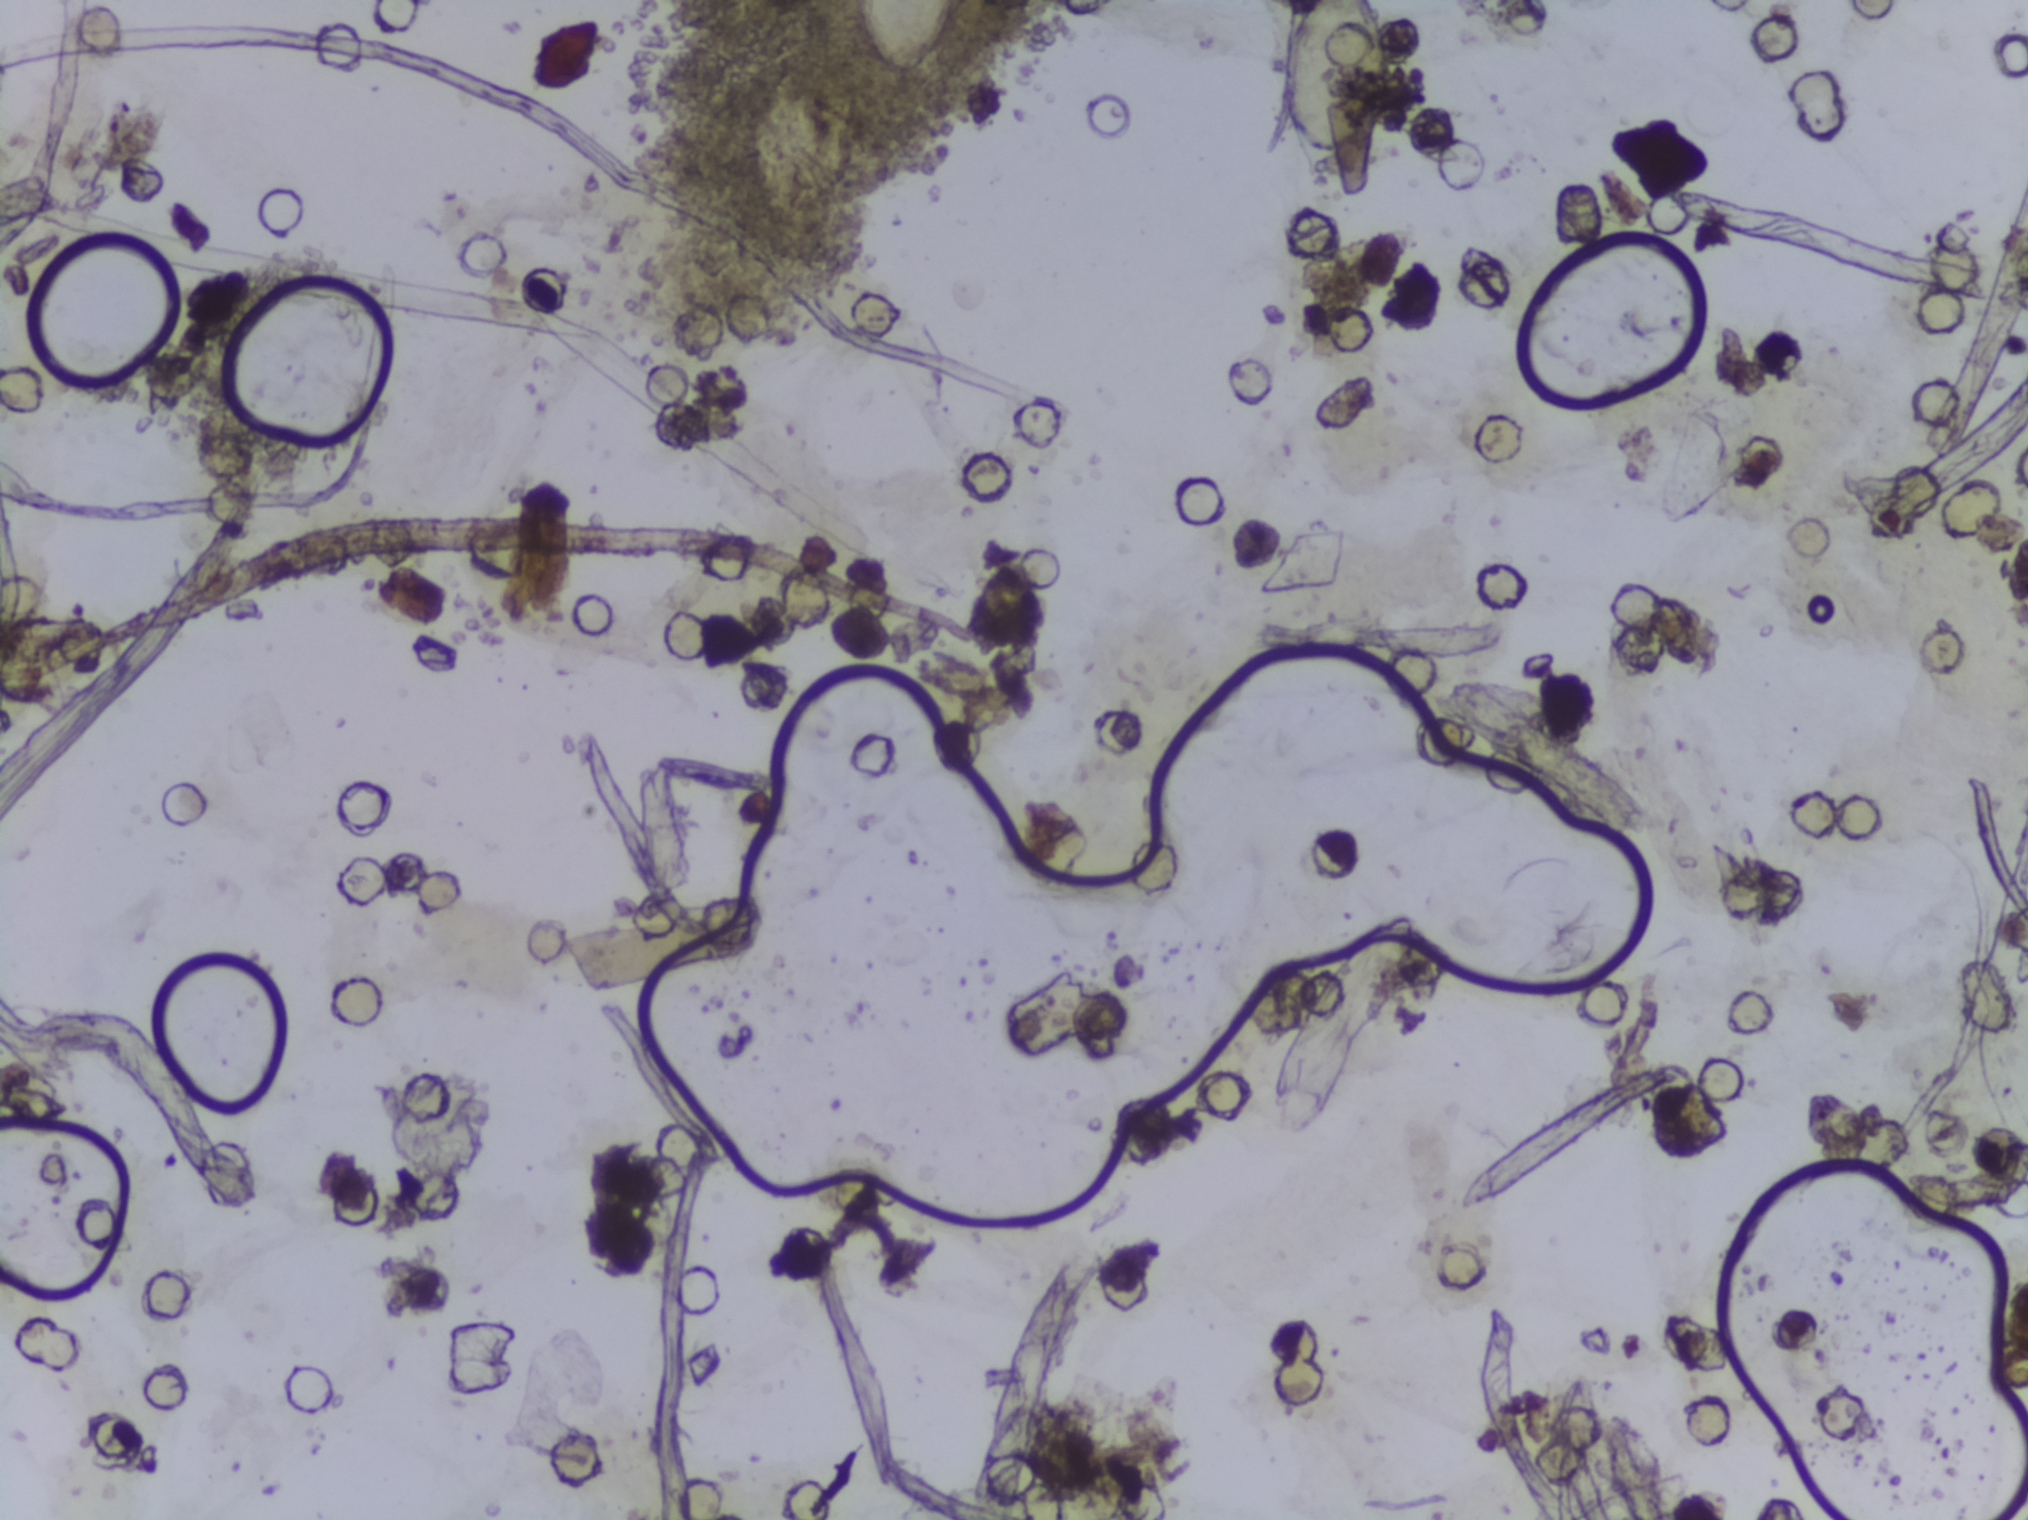
Urine filtration membrane under a 4× objective, photographed by an automated digital microscope. The field of view is about 1.5 mm × 1.1 mm.
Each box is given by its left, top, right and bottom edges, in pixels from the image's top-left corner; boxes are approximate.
The expert annotation outlines Schistosoma eggs at (left=858, top=0, right=953, bottom=79) (reaching the top edge of the frame) and (left=1278, top=0, right=1392, bottom=183) (reaching the top edge of the frame). A single outlined area may contain several eggs.